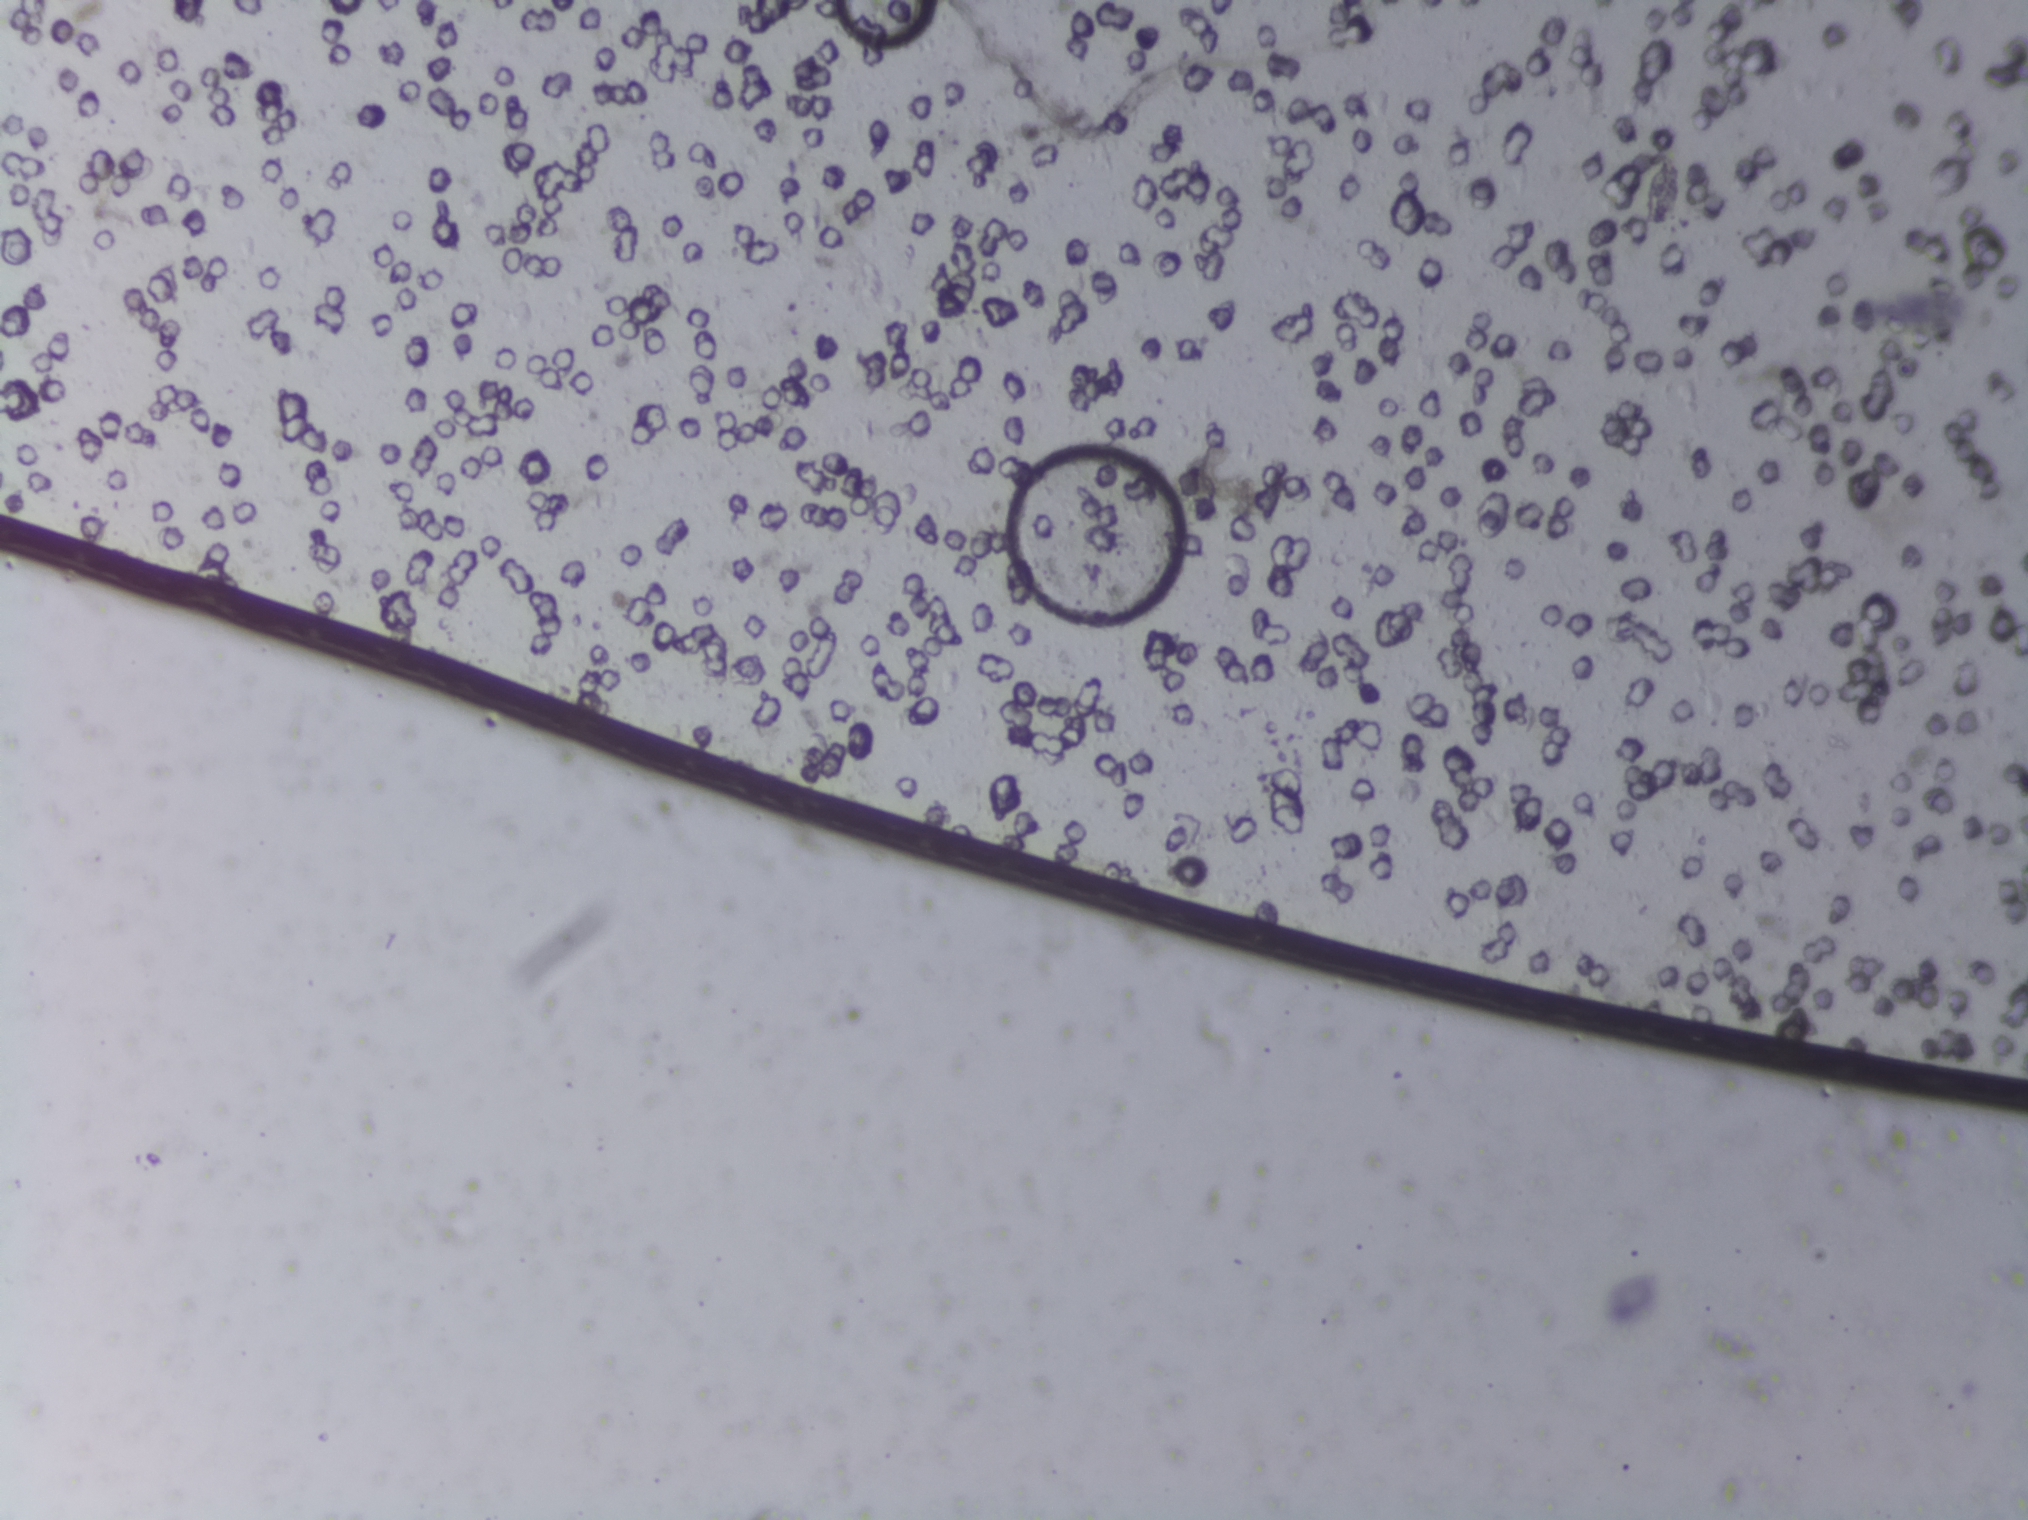
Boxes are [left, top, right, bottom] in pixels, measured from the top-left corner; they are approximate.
No Schistosoma egg is outlined in this image's expert annotation.
Photomicrograph of a urine filtration membrane, 4× objective. Field of view: about 1.5 mm wide and 1.1 mm high.